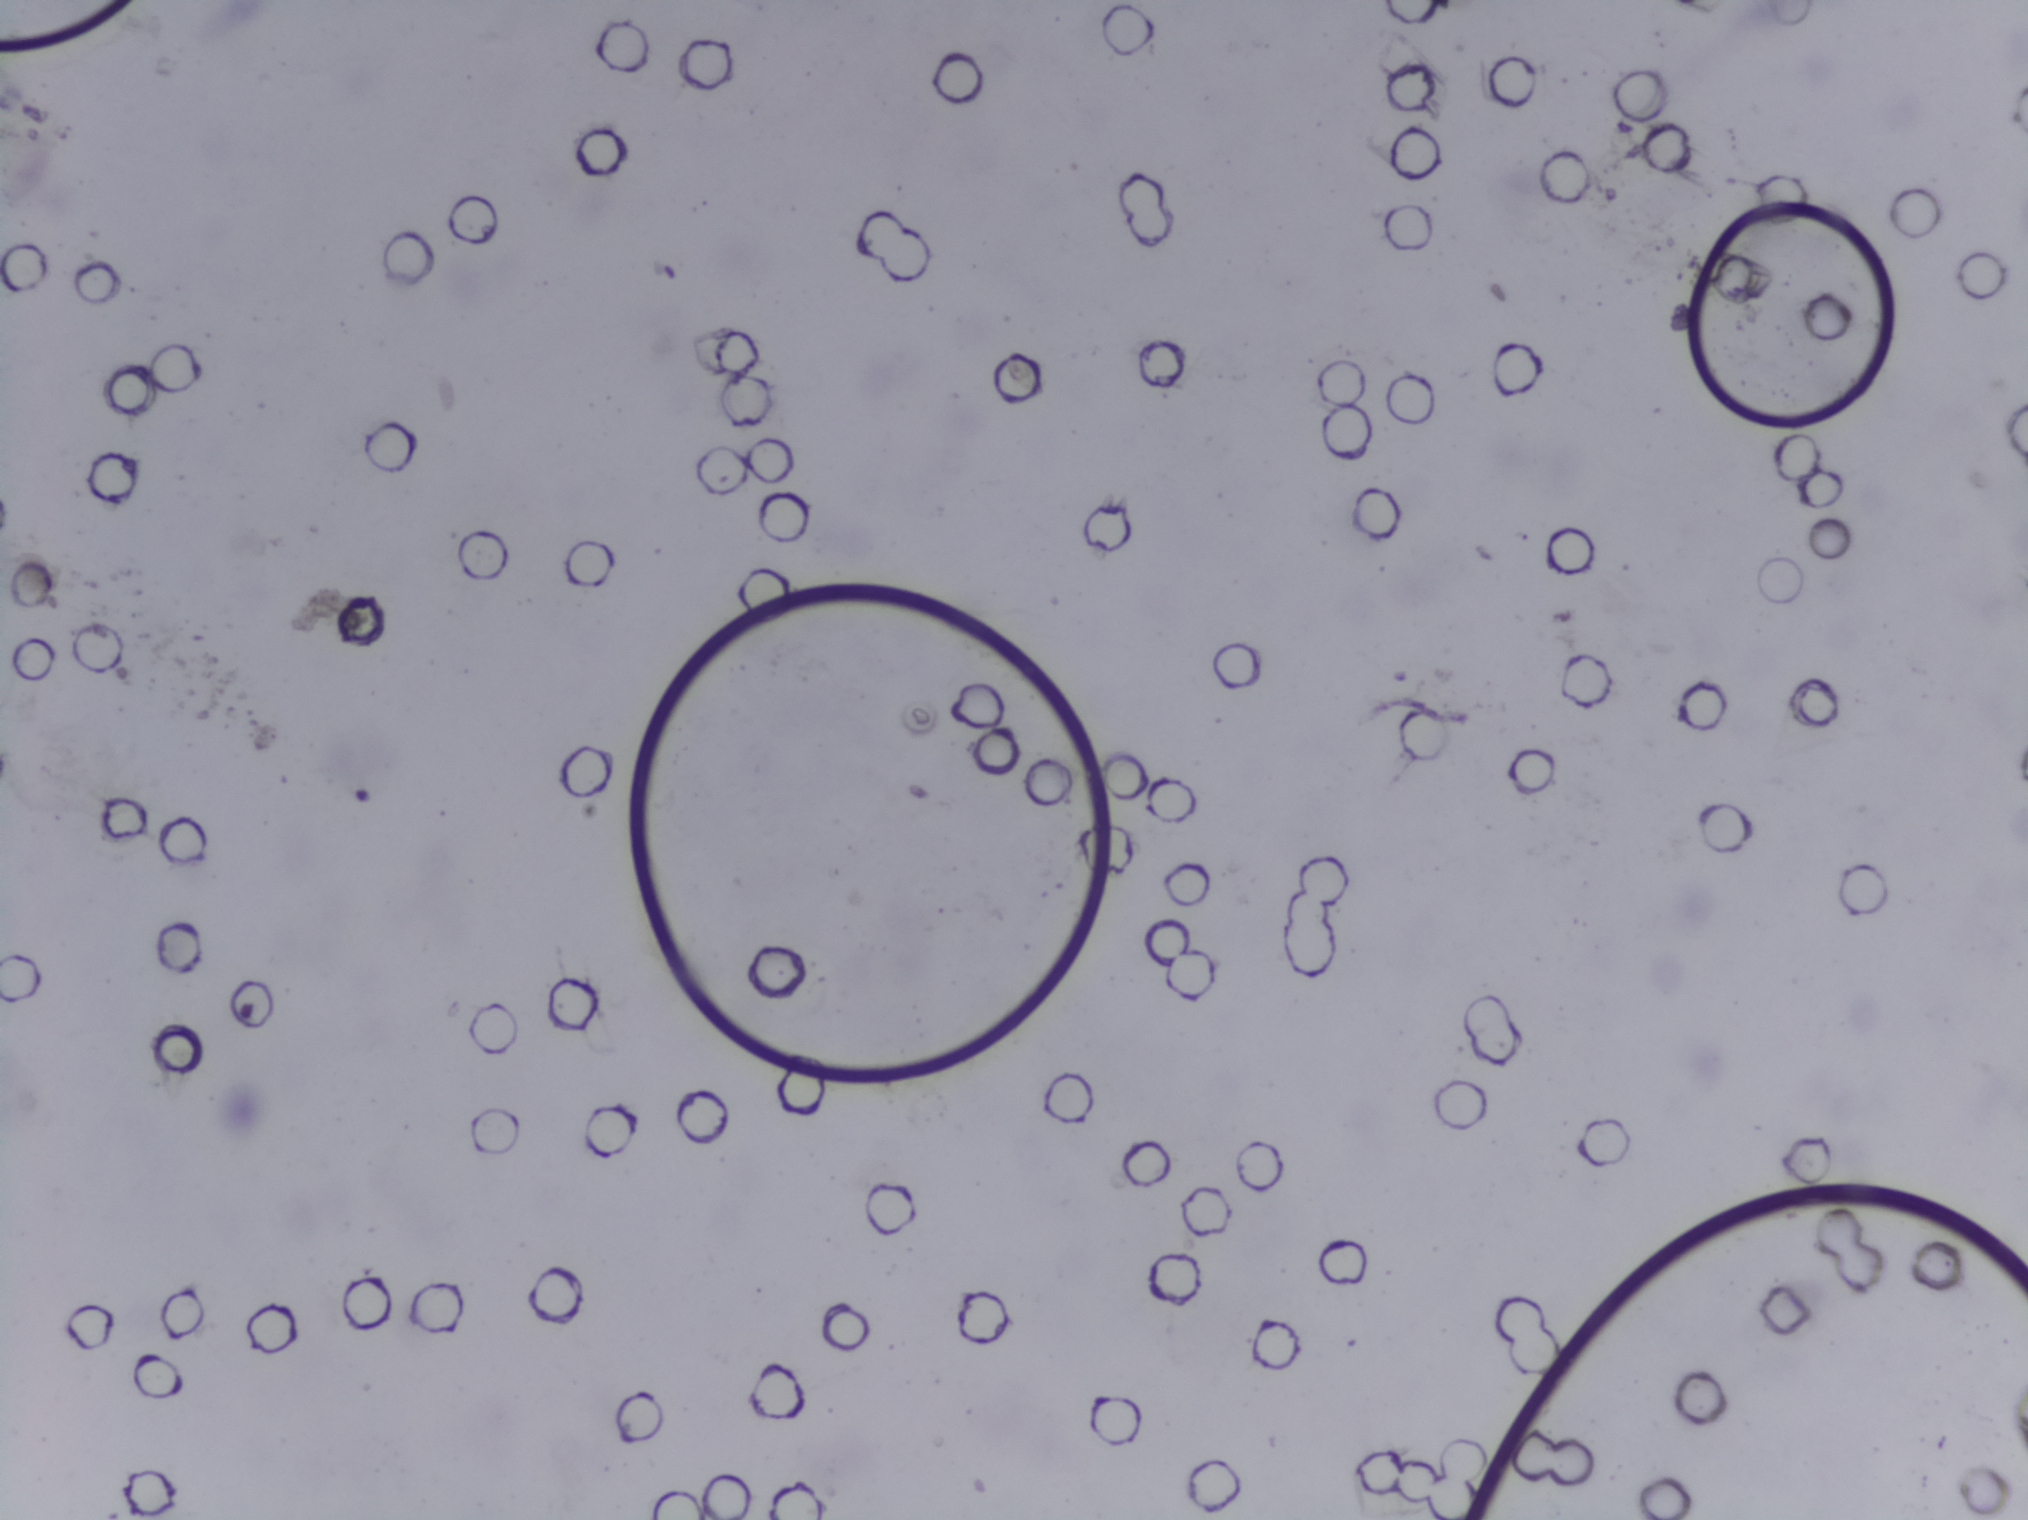
Microscope photograph (4× objective) of a membrane that a urine sample was filtered through.
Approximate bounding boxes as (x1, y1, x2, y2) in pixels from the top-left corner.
No area of this image was outlined as a Schistosoma egg.